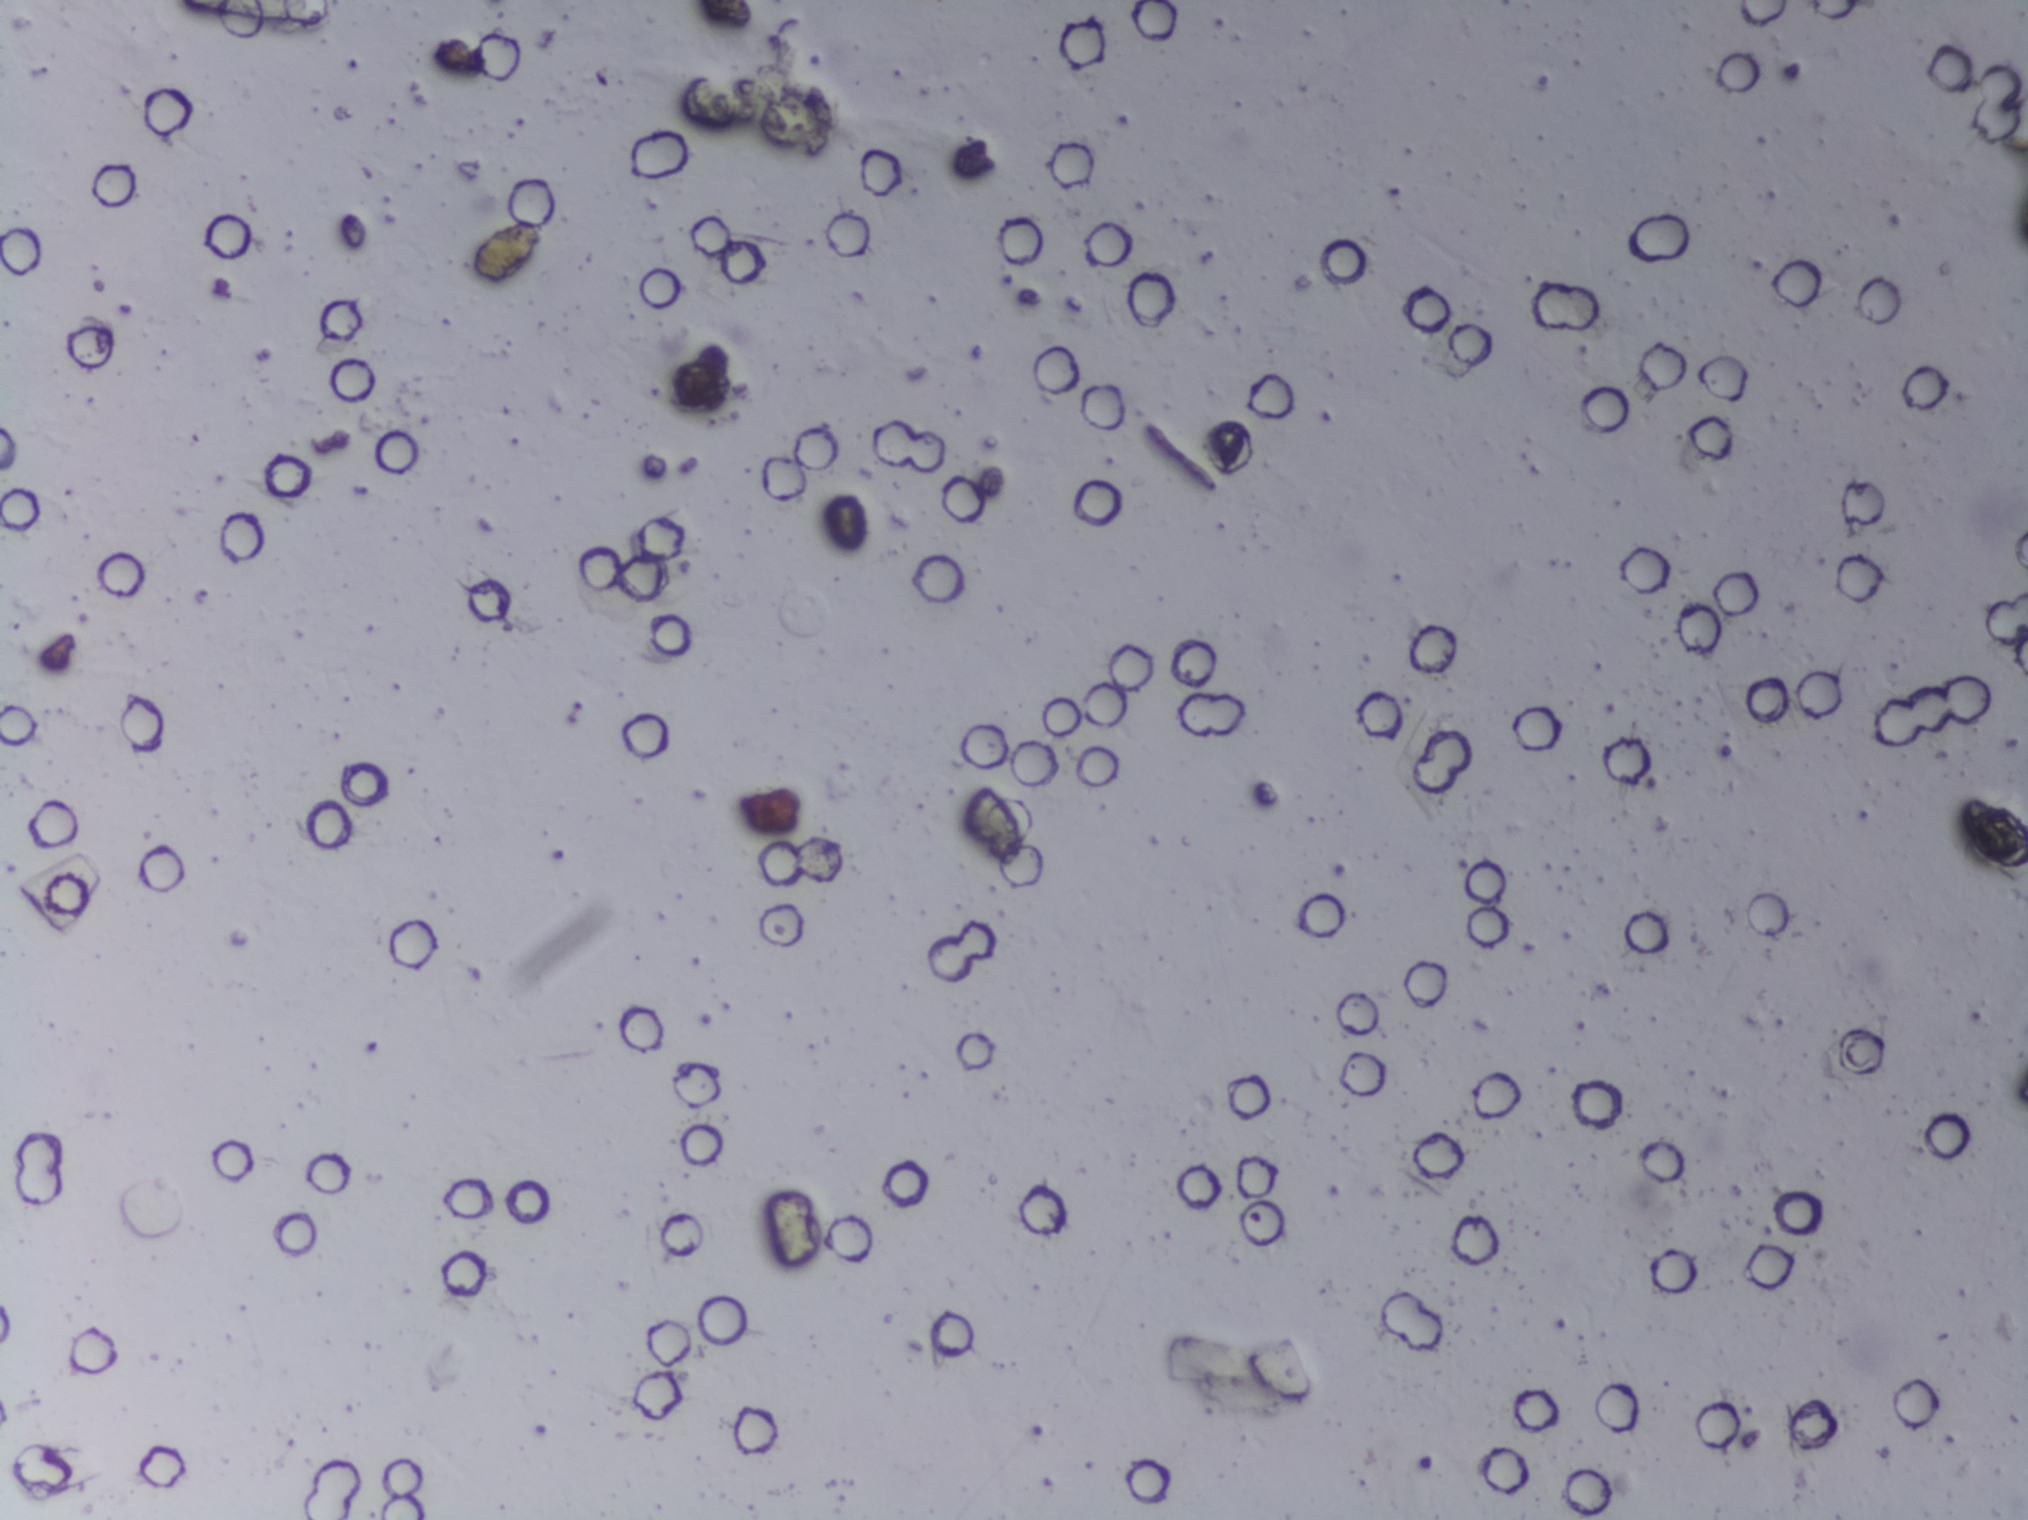
Microscope photograph (4× objective) of a membrane that a urine sample was filtered through. The field of view is about 1.5 mm × 1.1 mm.
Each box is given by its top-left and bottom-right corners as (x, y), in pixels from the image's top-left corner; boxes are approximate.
No area of this image was outlined as a Schistosoma egg.